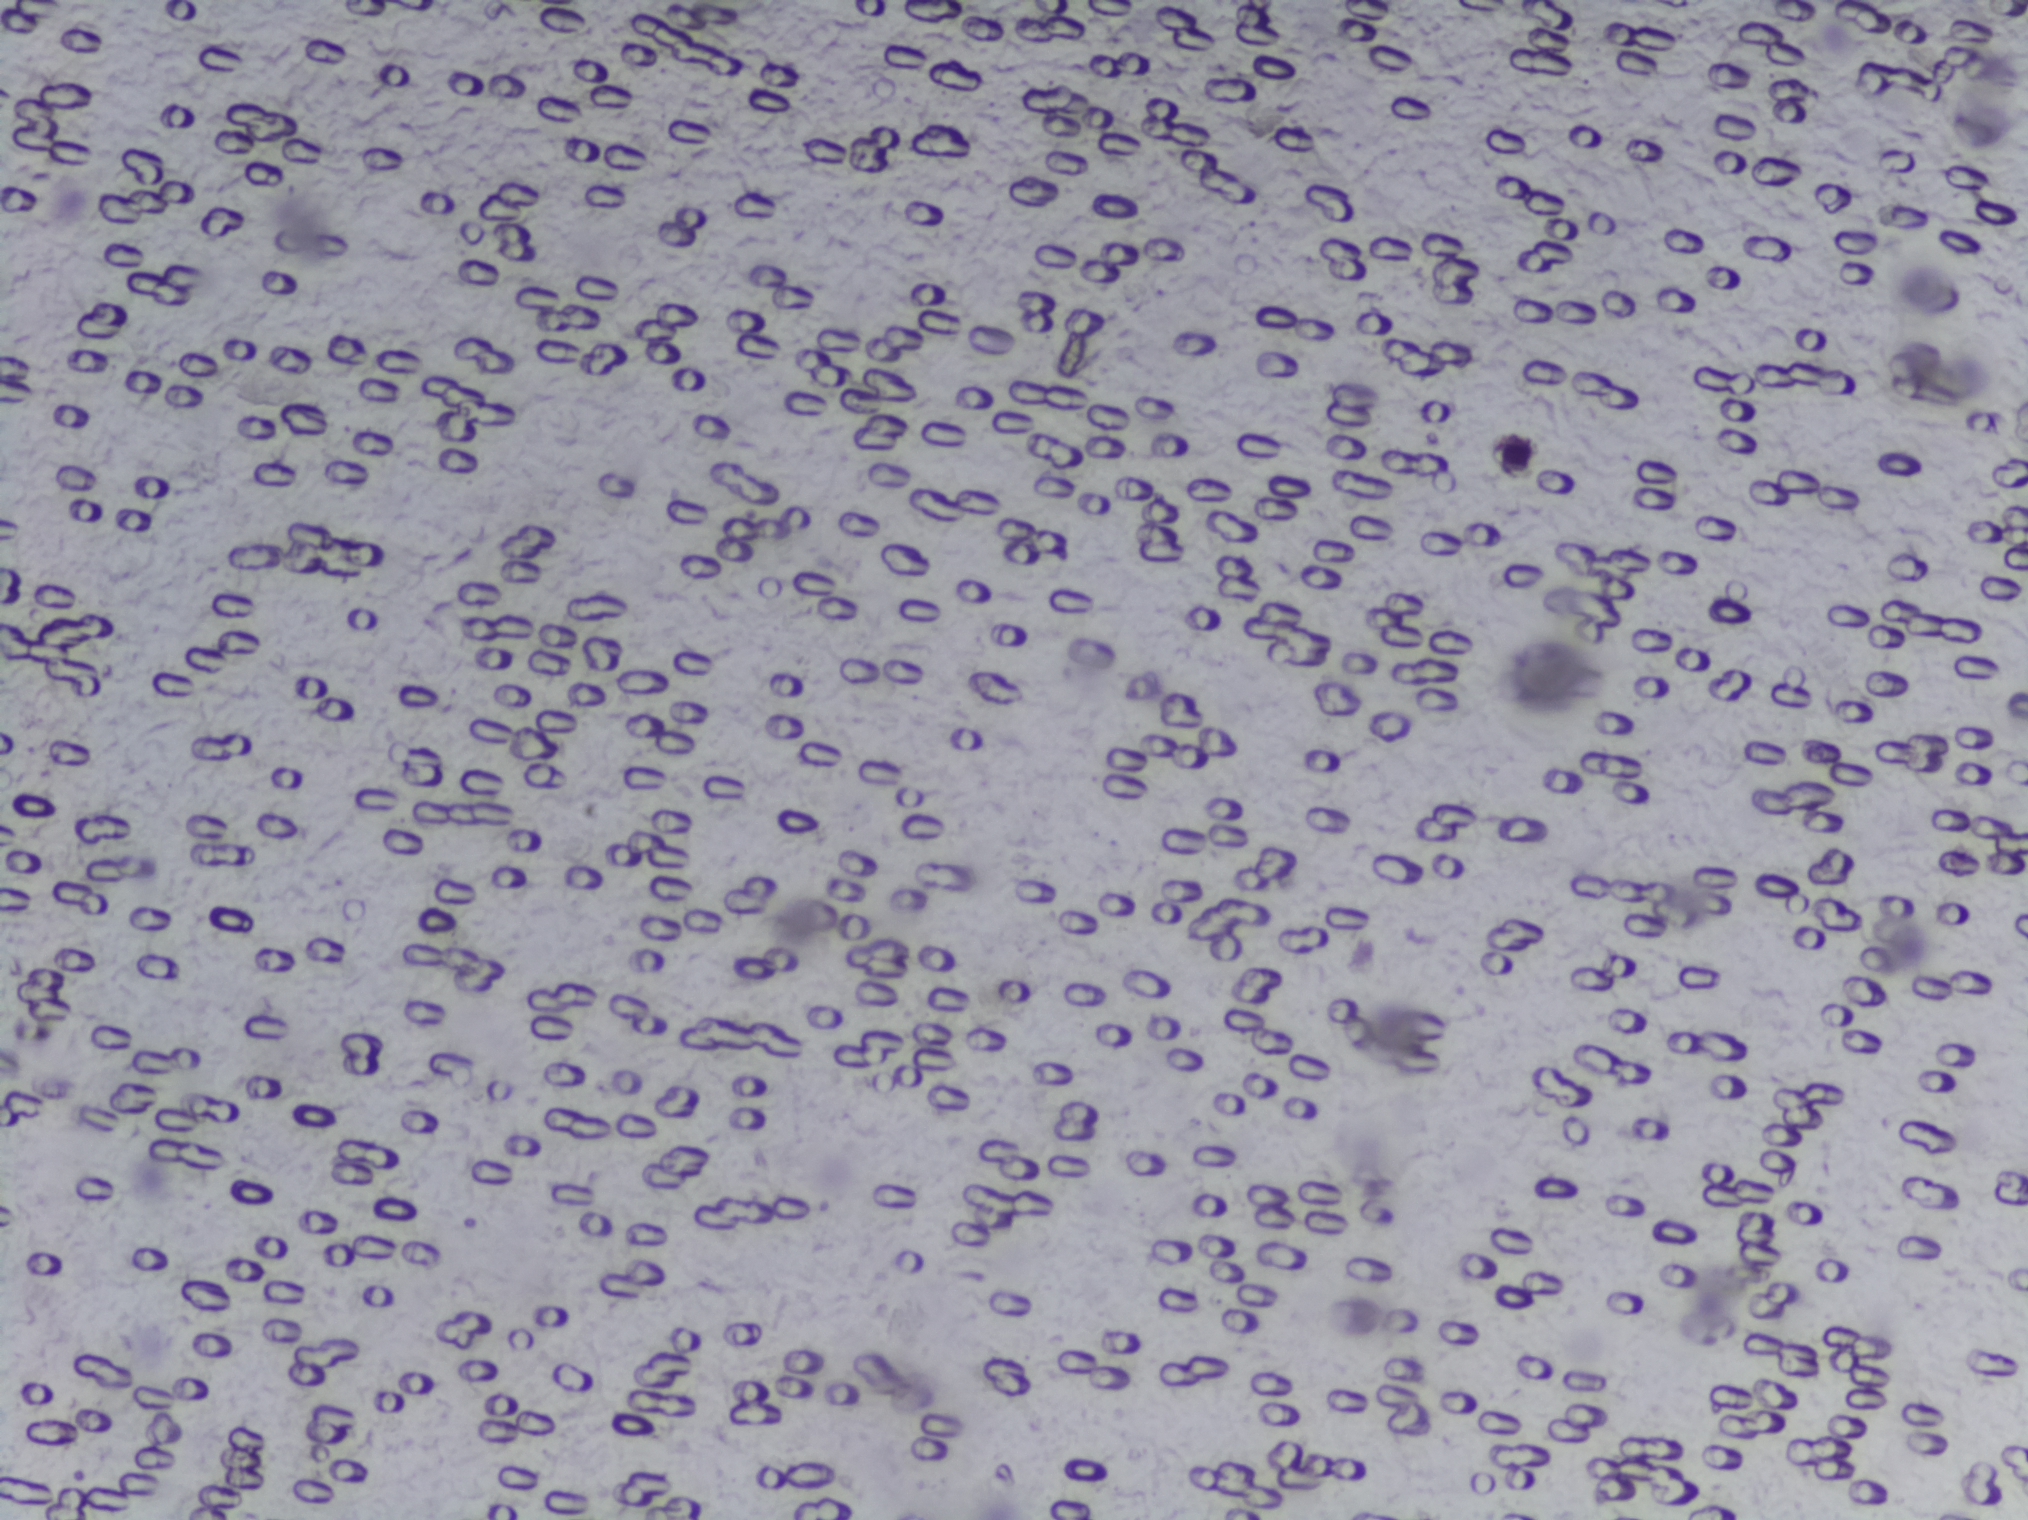
Photomicrograph of a urine filtration membrane, 4× objective.
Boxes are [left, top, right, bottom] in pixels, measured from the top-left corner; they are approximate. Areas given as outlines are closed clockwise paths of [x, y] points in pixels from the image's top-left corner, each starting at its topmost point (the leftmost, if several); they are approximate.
The expert annotation outlines no Schistosoma egg in this image.